One field of view of a urine filter membrane, 4× objective, 2028 × 1520 pixels.
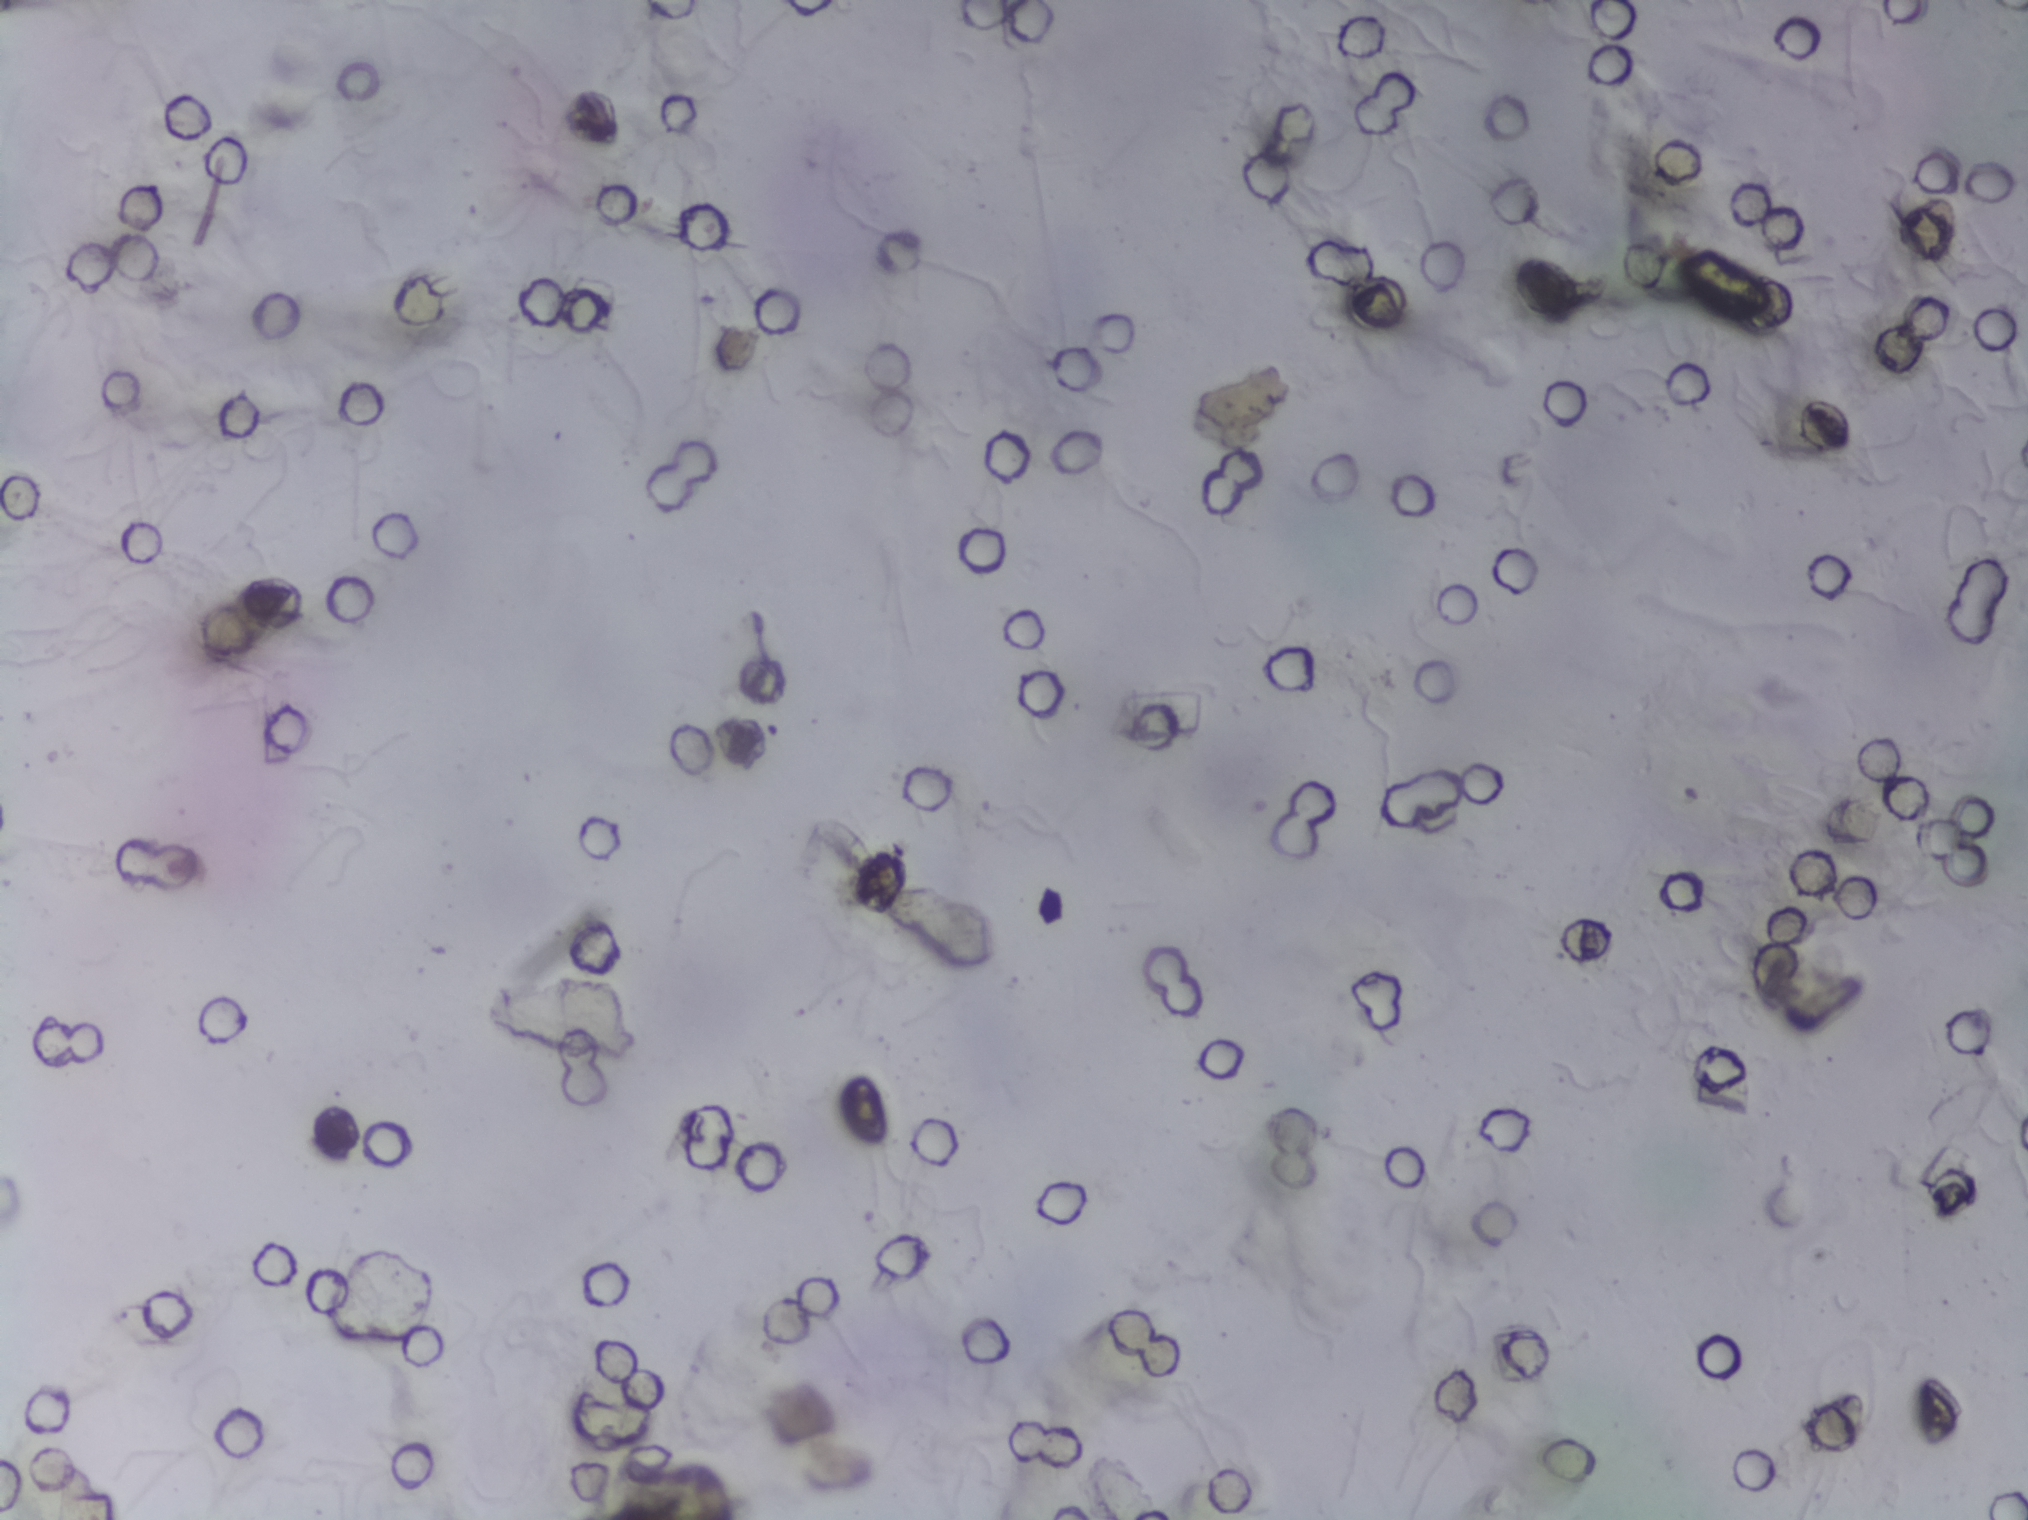
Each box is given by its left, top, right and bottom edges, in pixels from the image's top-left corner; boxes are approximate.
The expert annotation marks no Schistosoma egg in this field of view.